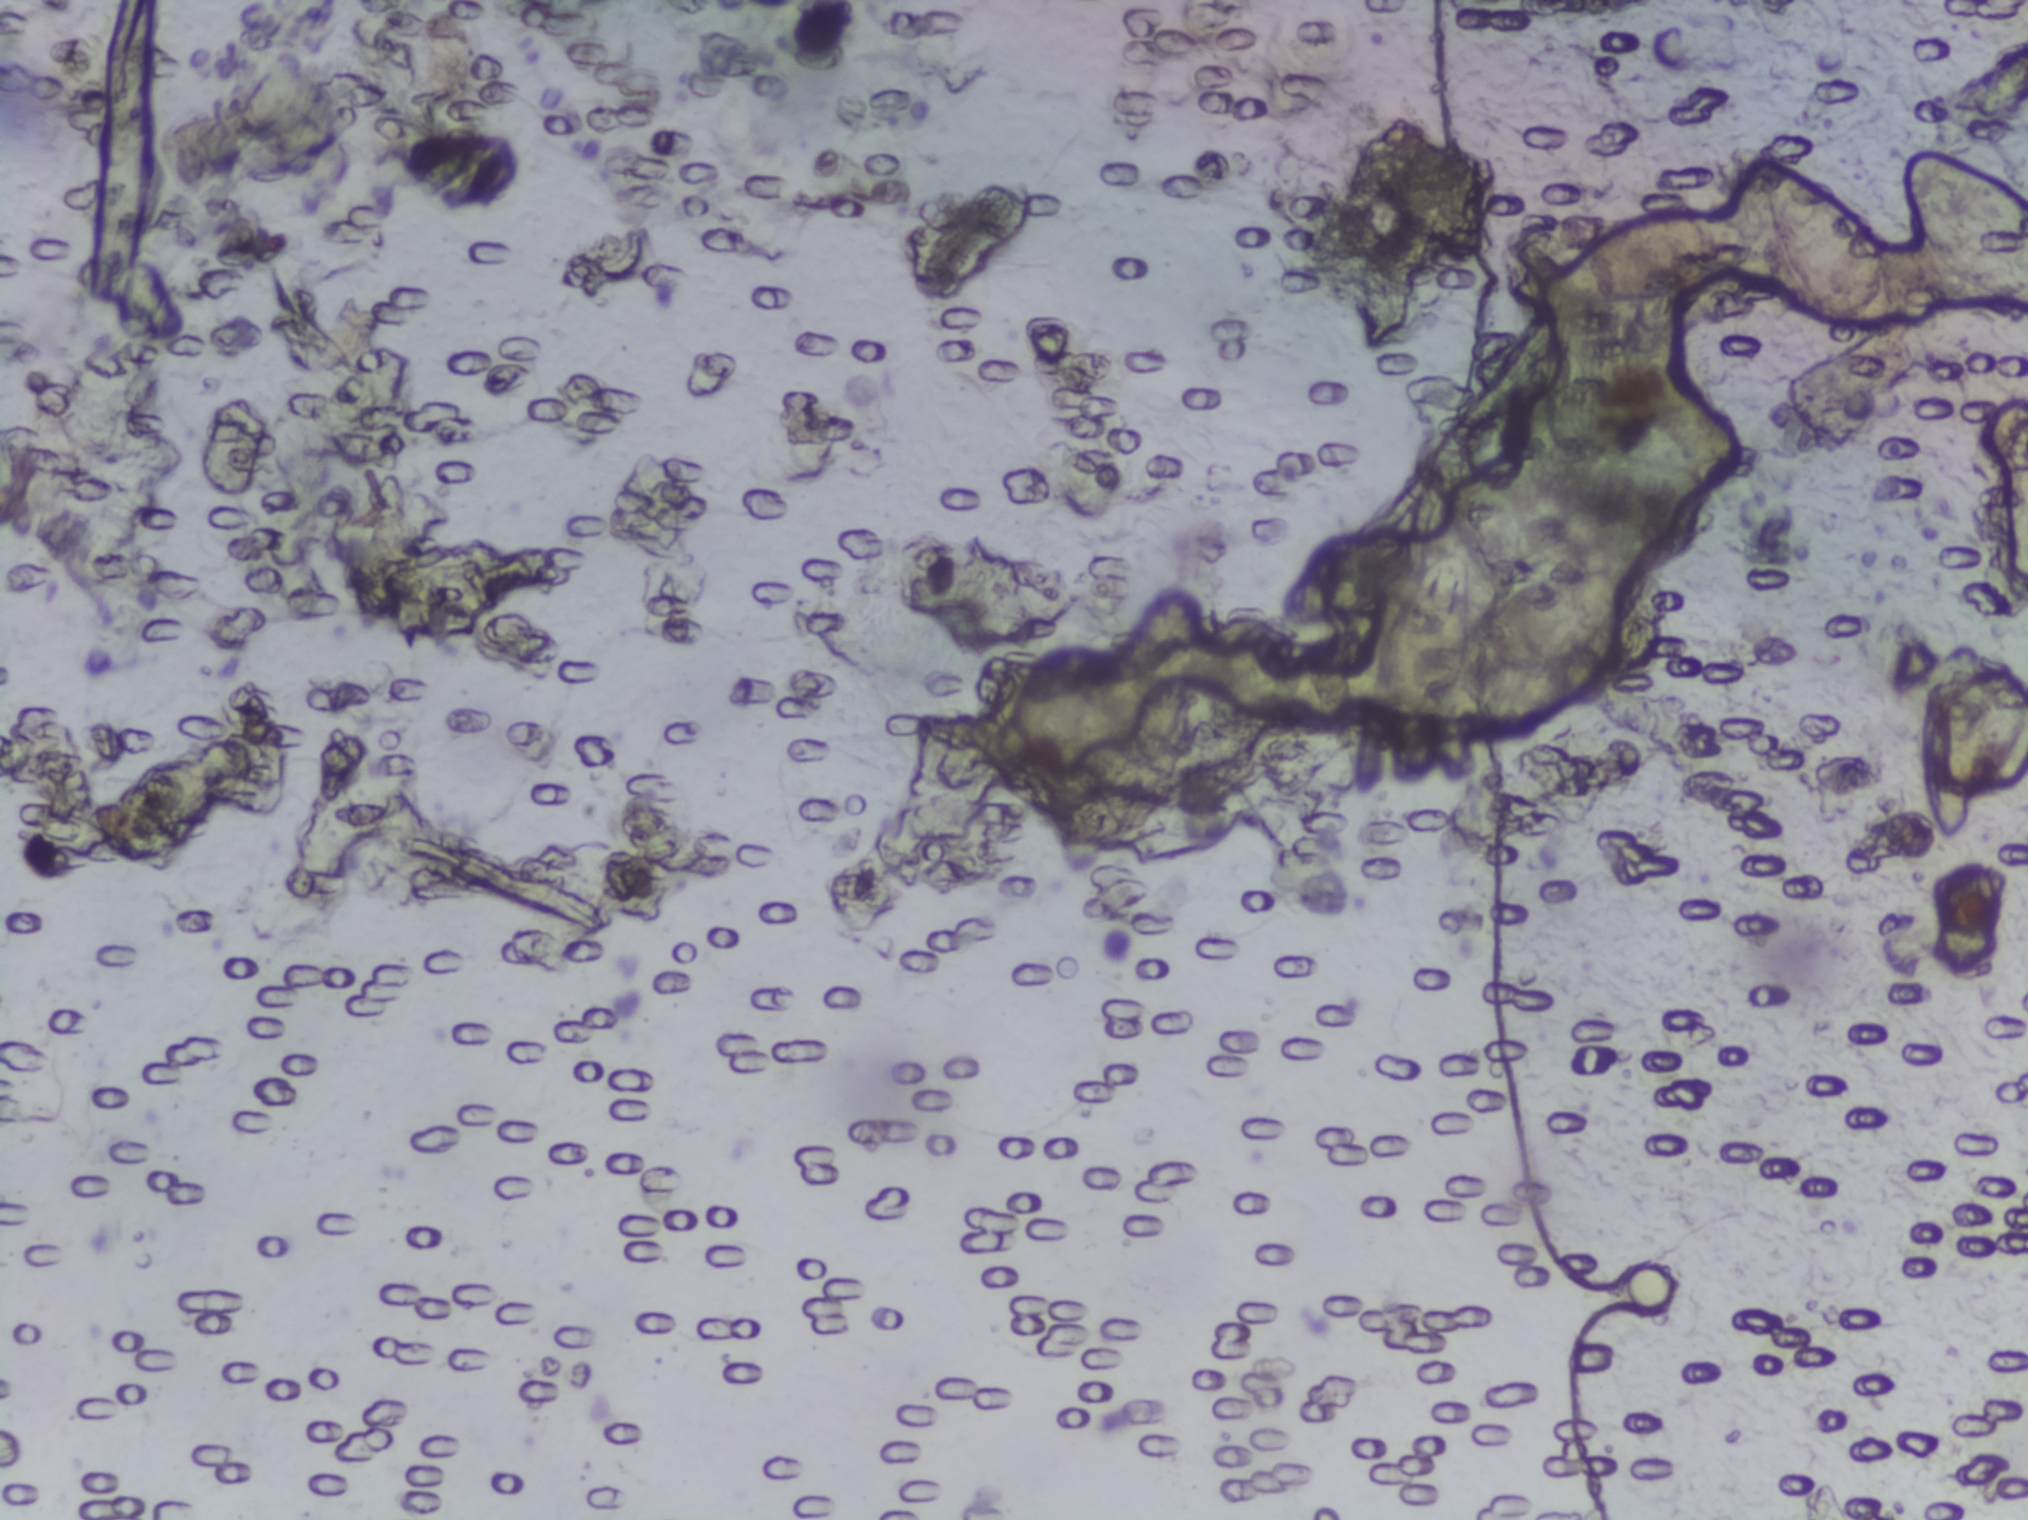
Photomicrograph of a urine filtration membrane, 4× objective. The image covers about 1.5 × 1.1 mm of the membrane.
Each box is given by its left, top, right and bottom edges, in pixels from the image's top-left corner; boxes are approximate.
Five areas of this image are outlined as Schistosoma eggs, from left to right: (left=1280, top=527, right=1412, bottom=623); (left=1383, top=549, right=1648, bottom=728); (left=1552, top=204, right=1759, bottom=305); (left=1752, top=164, right=1900, bottom=339); (left=1895, top=147, right=2027, bottom=310) (reaching the right edge of the frame). A single outlined area may contain several eggs.